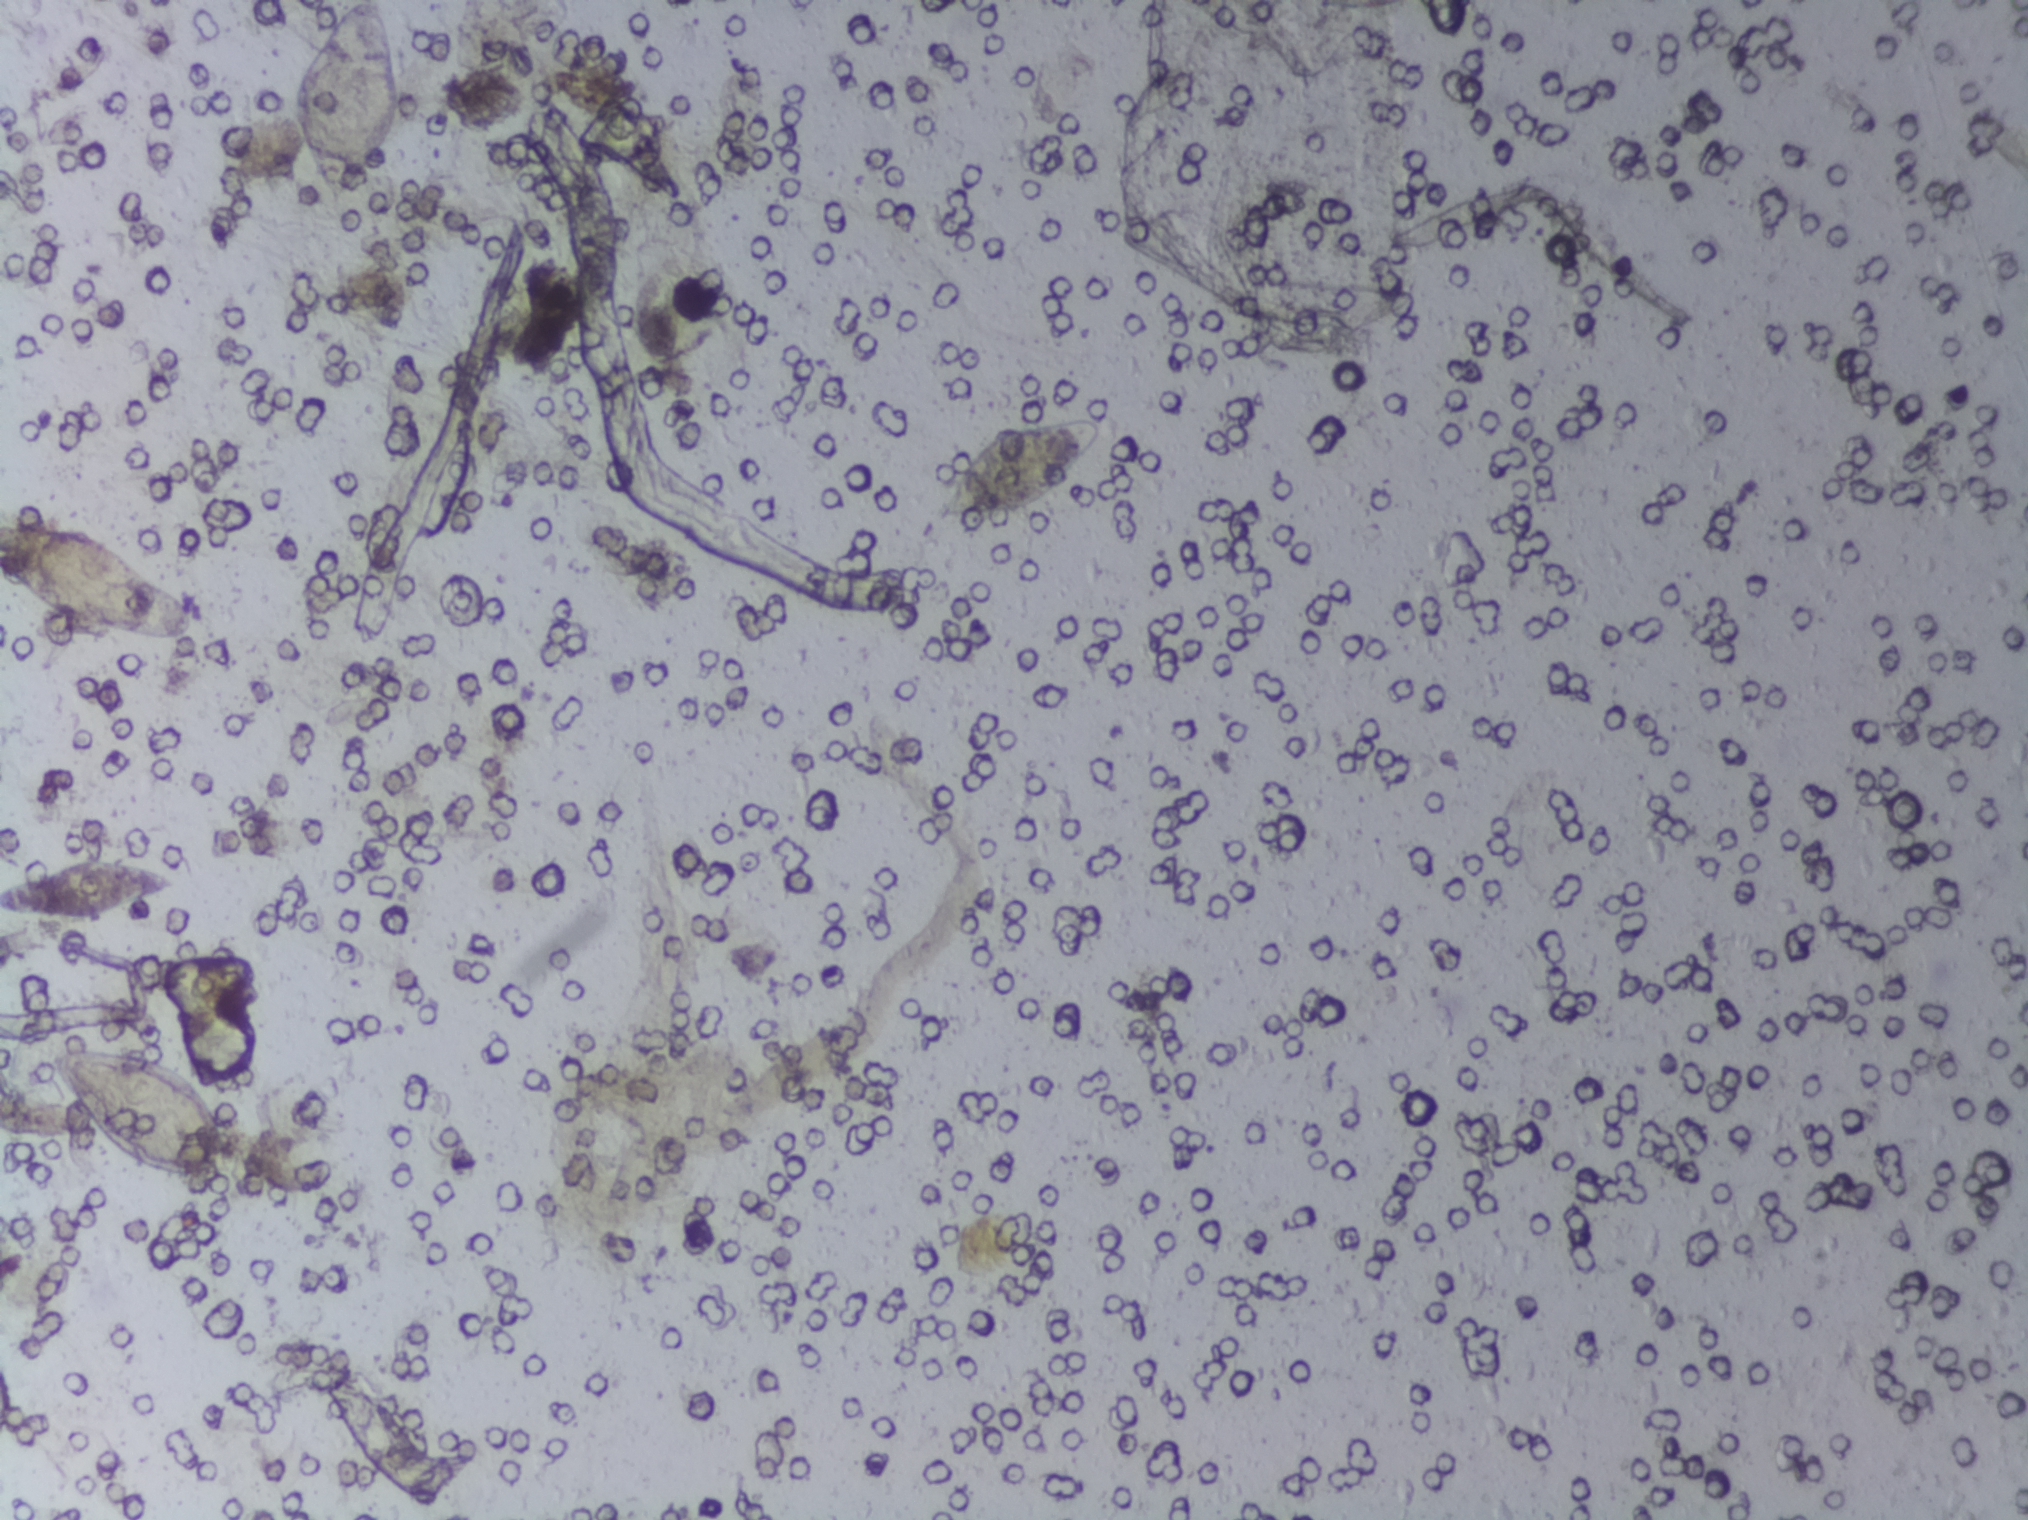
Photomicrograph of a urine filtration membrane, 4× objective.
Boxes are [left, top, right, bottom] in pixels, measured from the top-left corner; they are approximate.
Schistosoma eggs, outlined areas: [0, 520, 198, 642] (reaching the left edge of the frame); [0, 856, 177, 922] (reaching the left edge of the frame); [45, 1042, 241, 1186]; [296, 0, 404, 211] (reaching the top edge of the frame); [935, 415, 1100, 520]. Marked pixels, not the boxes around them: about 2.2% of the image. A single outlined area may contain several eggs.